One field of view of a urine filter membrane, 4× objective, 2028 × 1520 pixels.
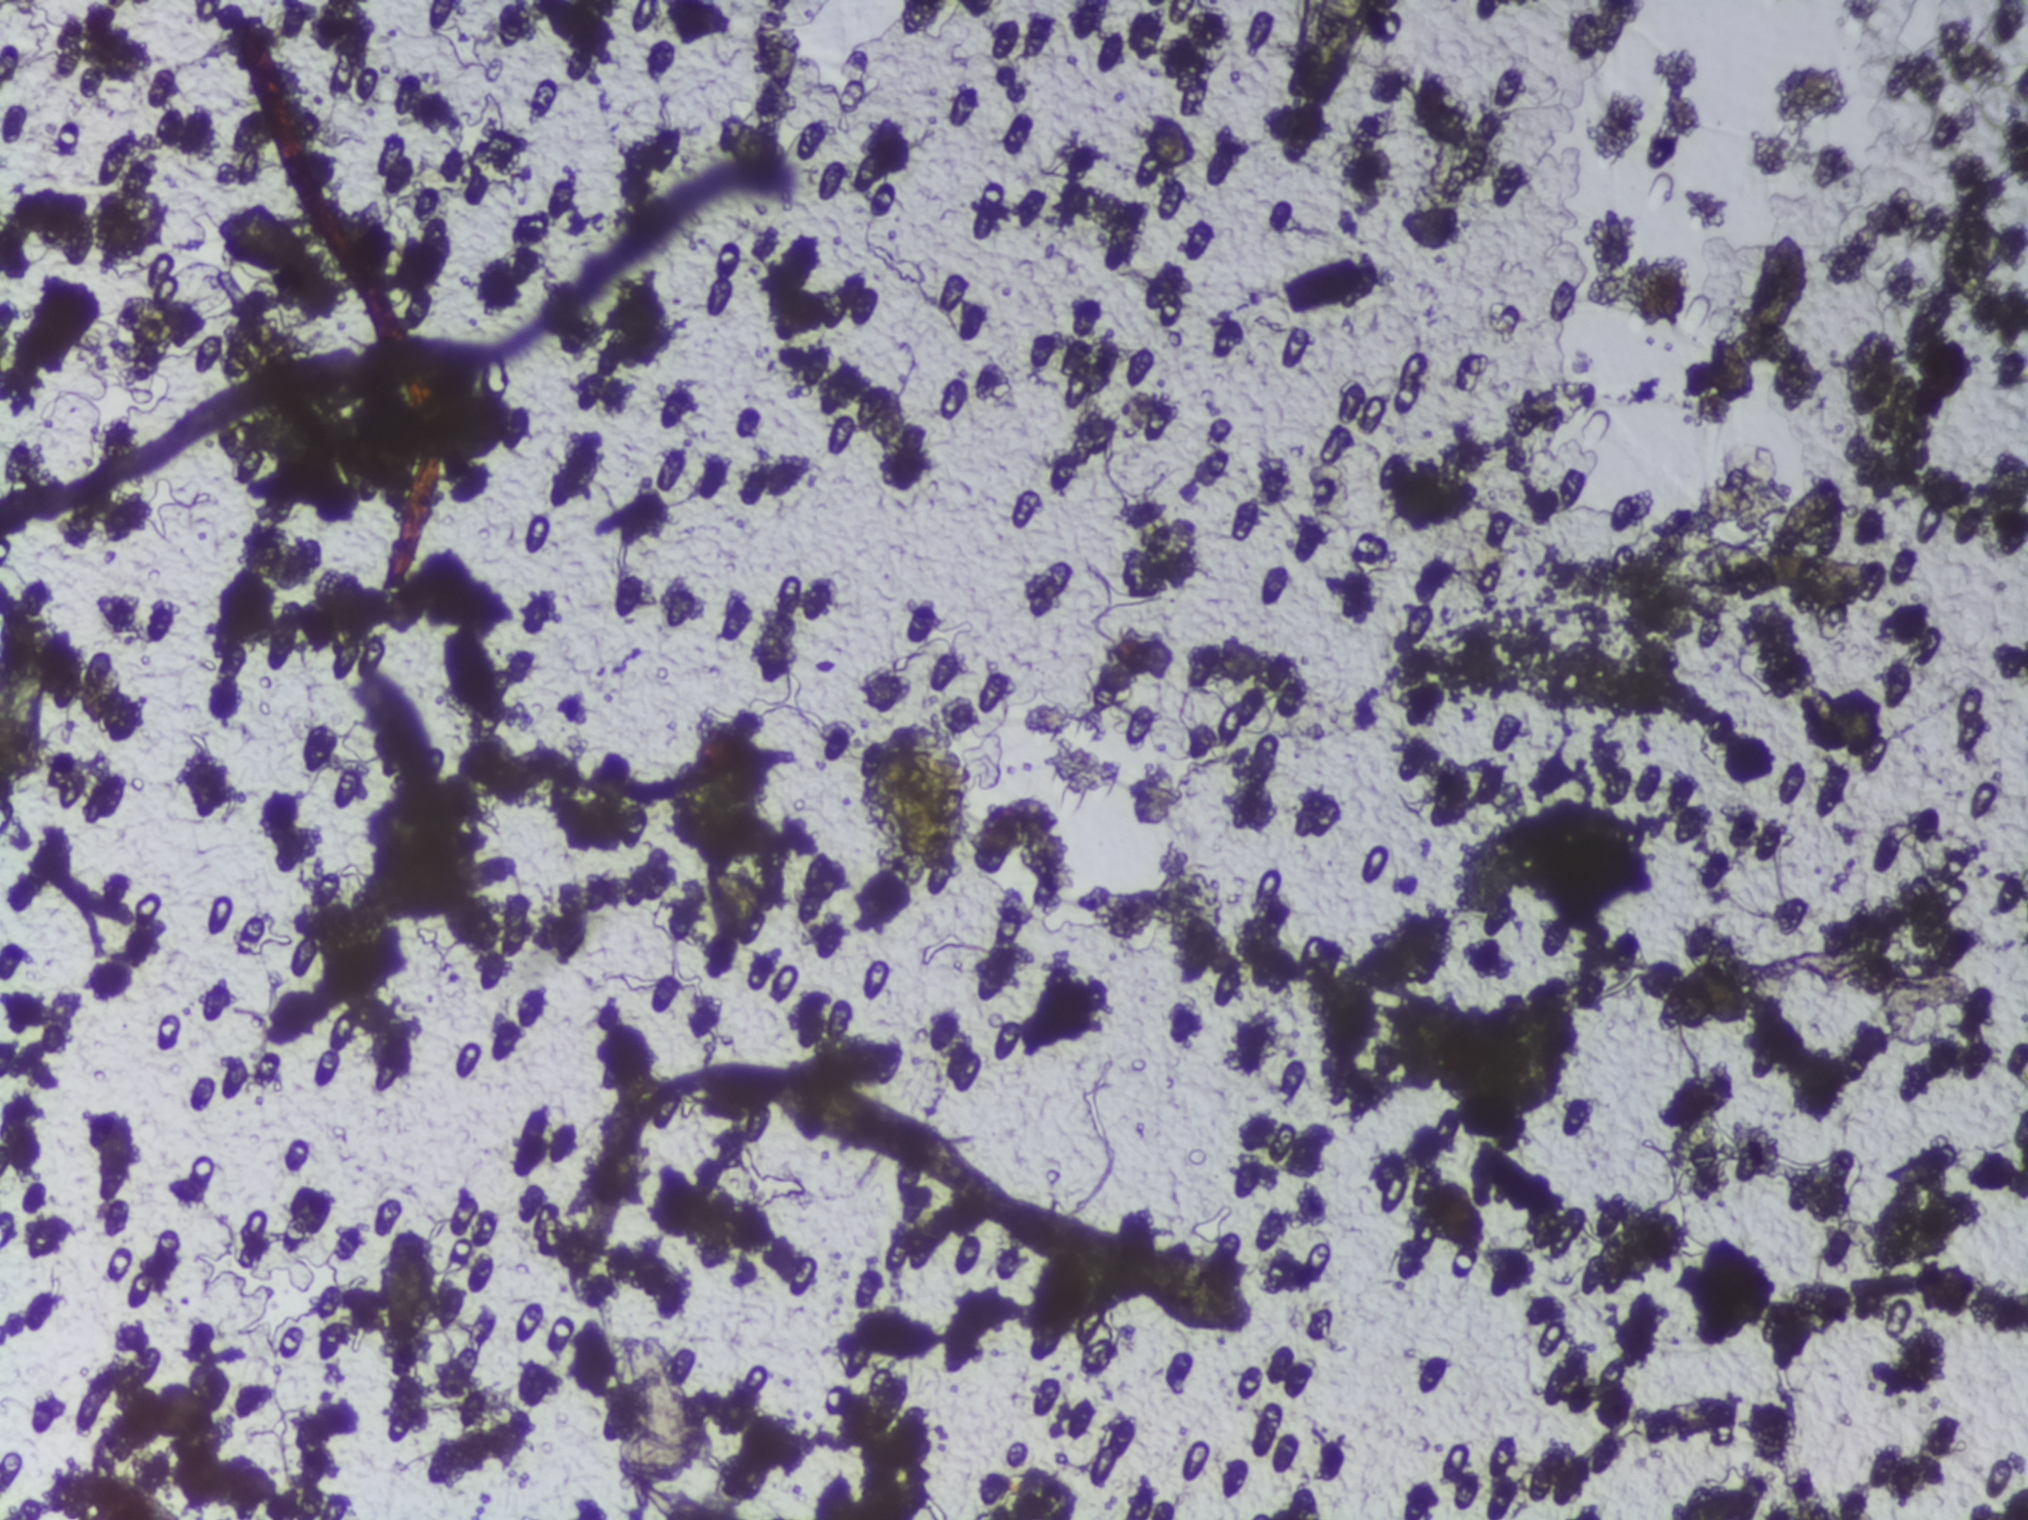
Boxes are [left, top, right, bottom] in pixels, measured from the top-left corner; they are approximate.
The expert annotation marks no Schistosoma egg in this field of view.